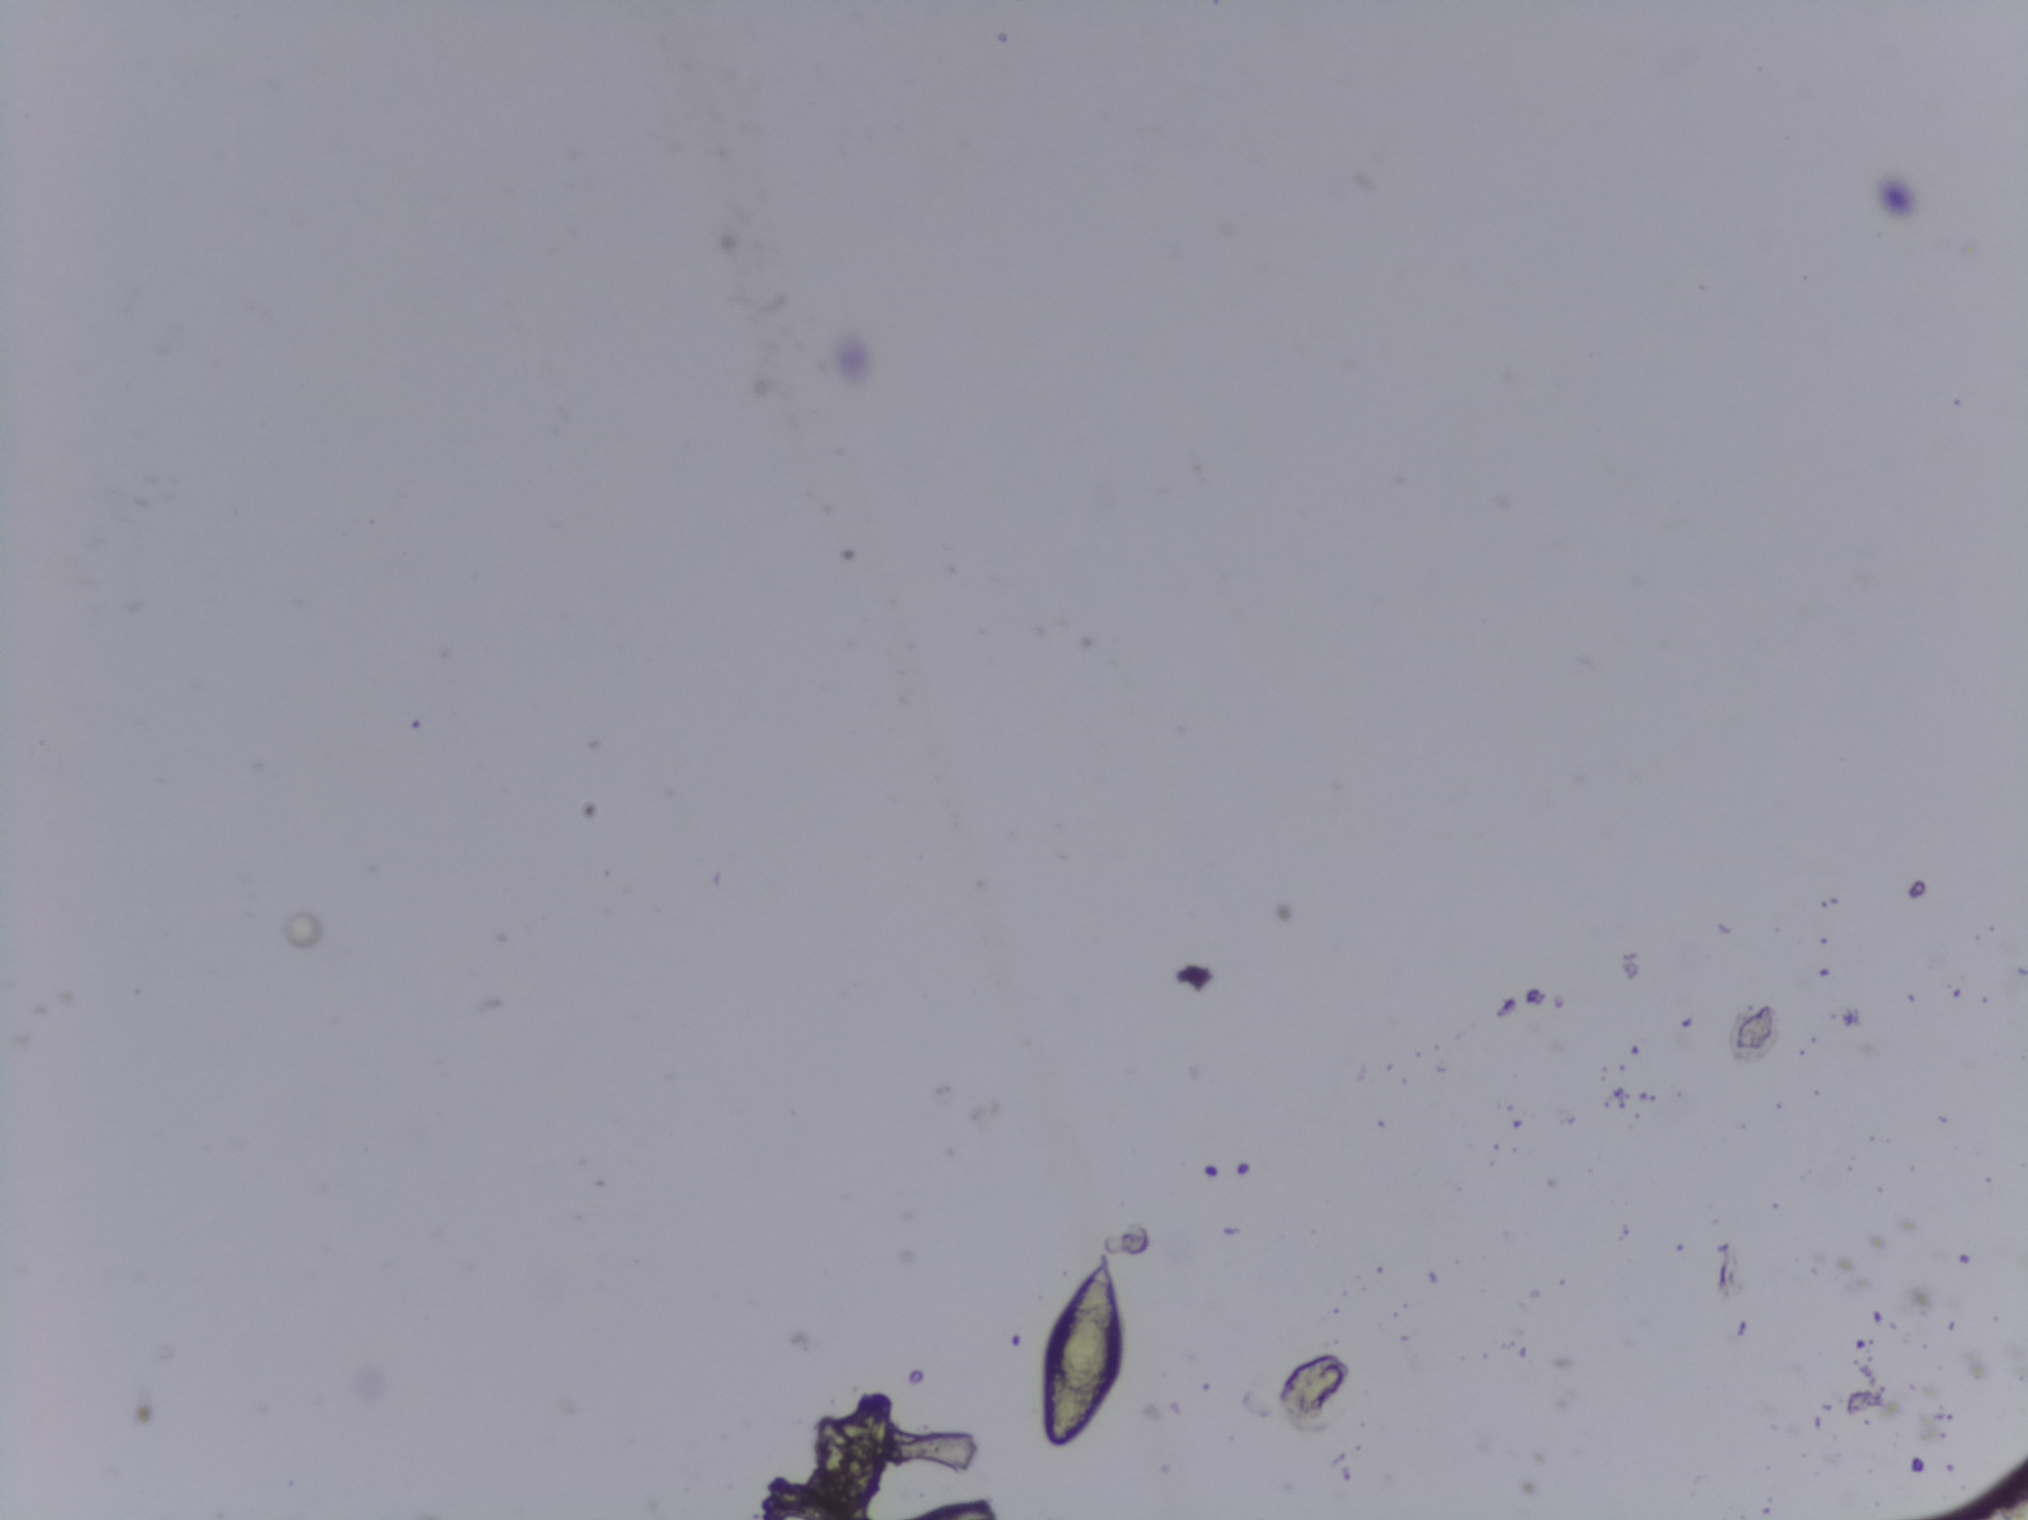
Urine filtration membrane under a 4× objective, photographed by an automated digital microscope. The field of view is about 1.5 mm × 1.1 mm.
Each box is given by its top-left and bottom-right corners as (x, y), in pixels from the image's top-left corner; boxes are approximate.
Schistosoma eggs are outlined in the expert annotation at top-left (1036, 1248), bottom-right (1136, 1458). An outlined area can hold more than one egg. Any one outlined egg may, rarely, be S. mansoni rather than S. haematobium.